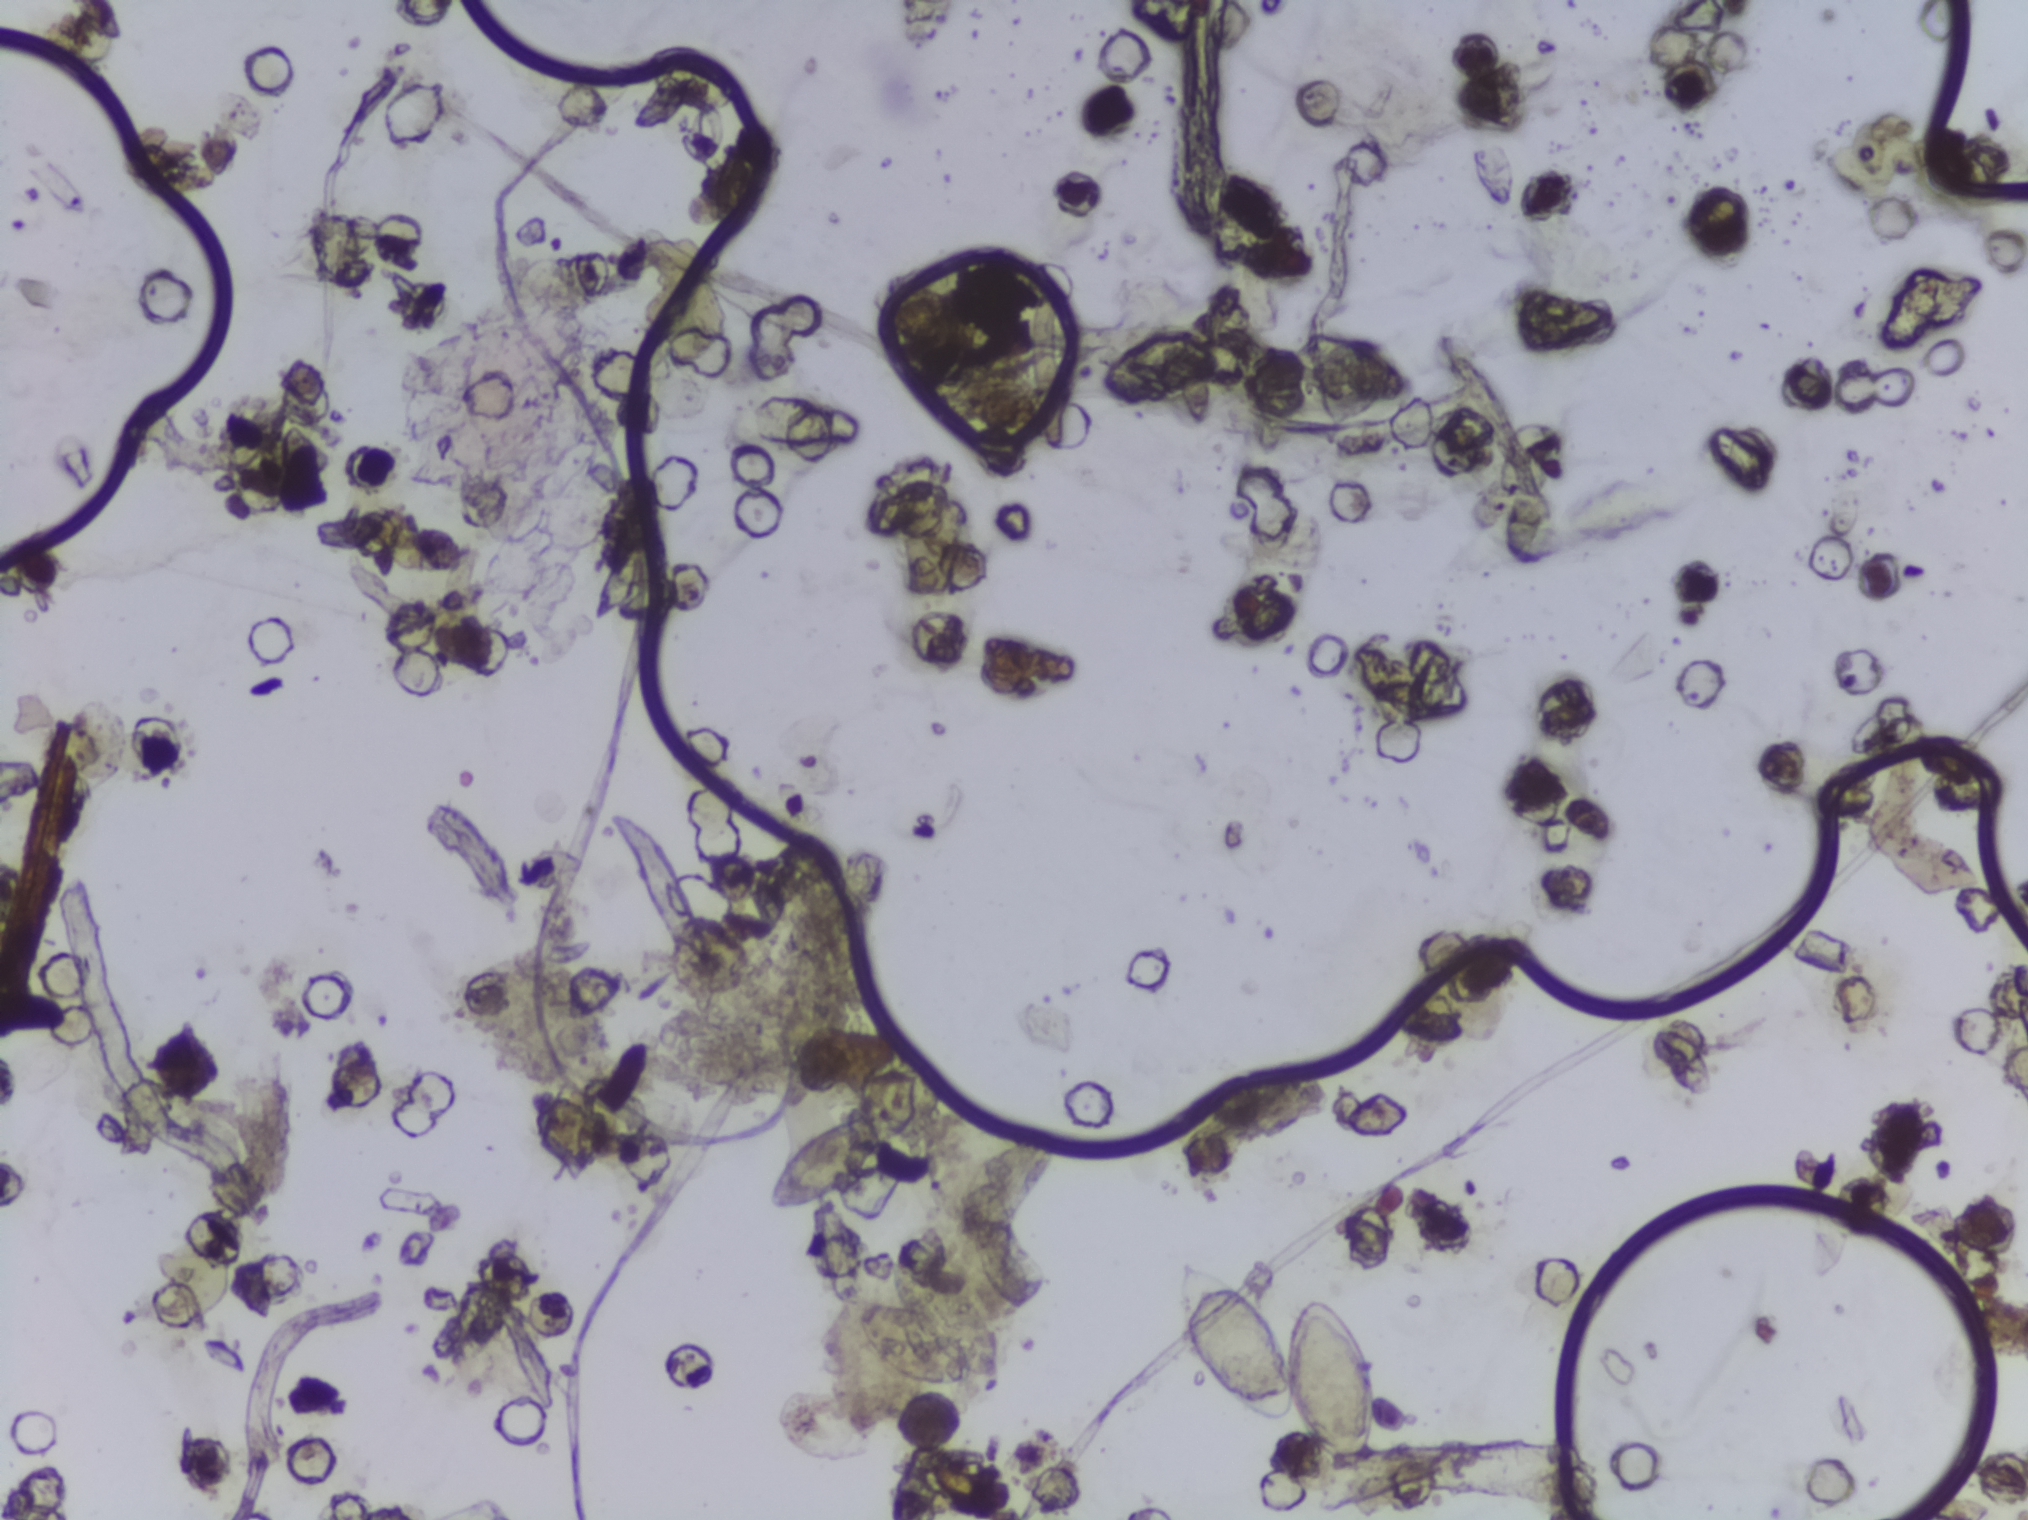
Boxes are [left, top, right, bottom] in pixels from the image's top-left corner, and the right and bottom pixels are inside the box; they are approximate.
{"schistosoma_egg_areas_xyxy_px": [[749, 1102, 891, 1219], [859, 1294, 975, 1389], [1155, 1251, 1386, 1471]]}
A single outlined area may contain several eggs. Any one outlined egg may, rarely, be S. mansoni rather than S. haematobium.
Microscope photograph (4× objective) of a membrane that a urine sample was filtered through.